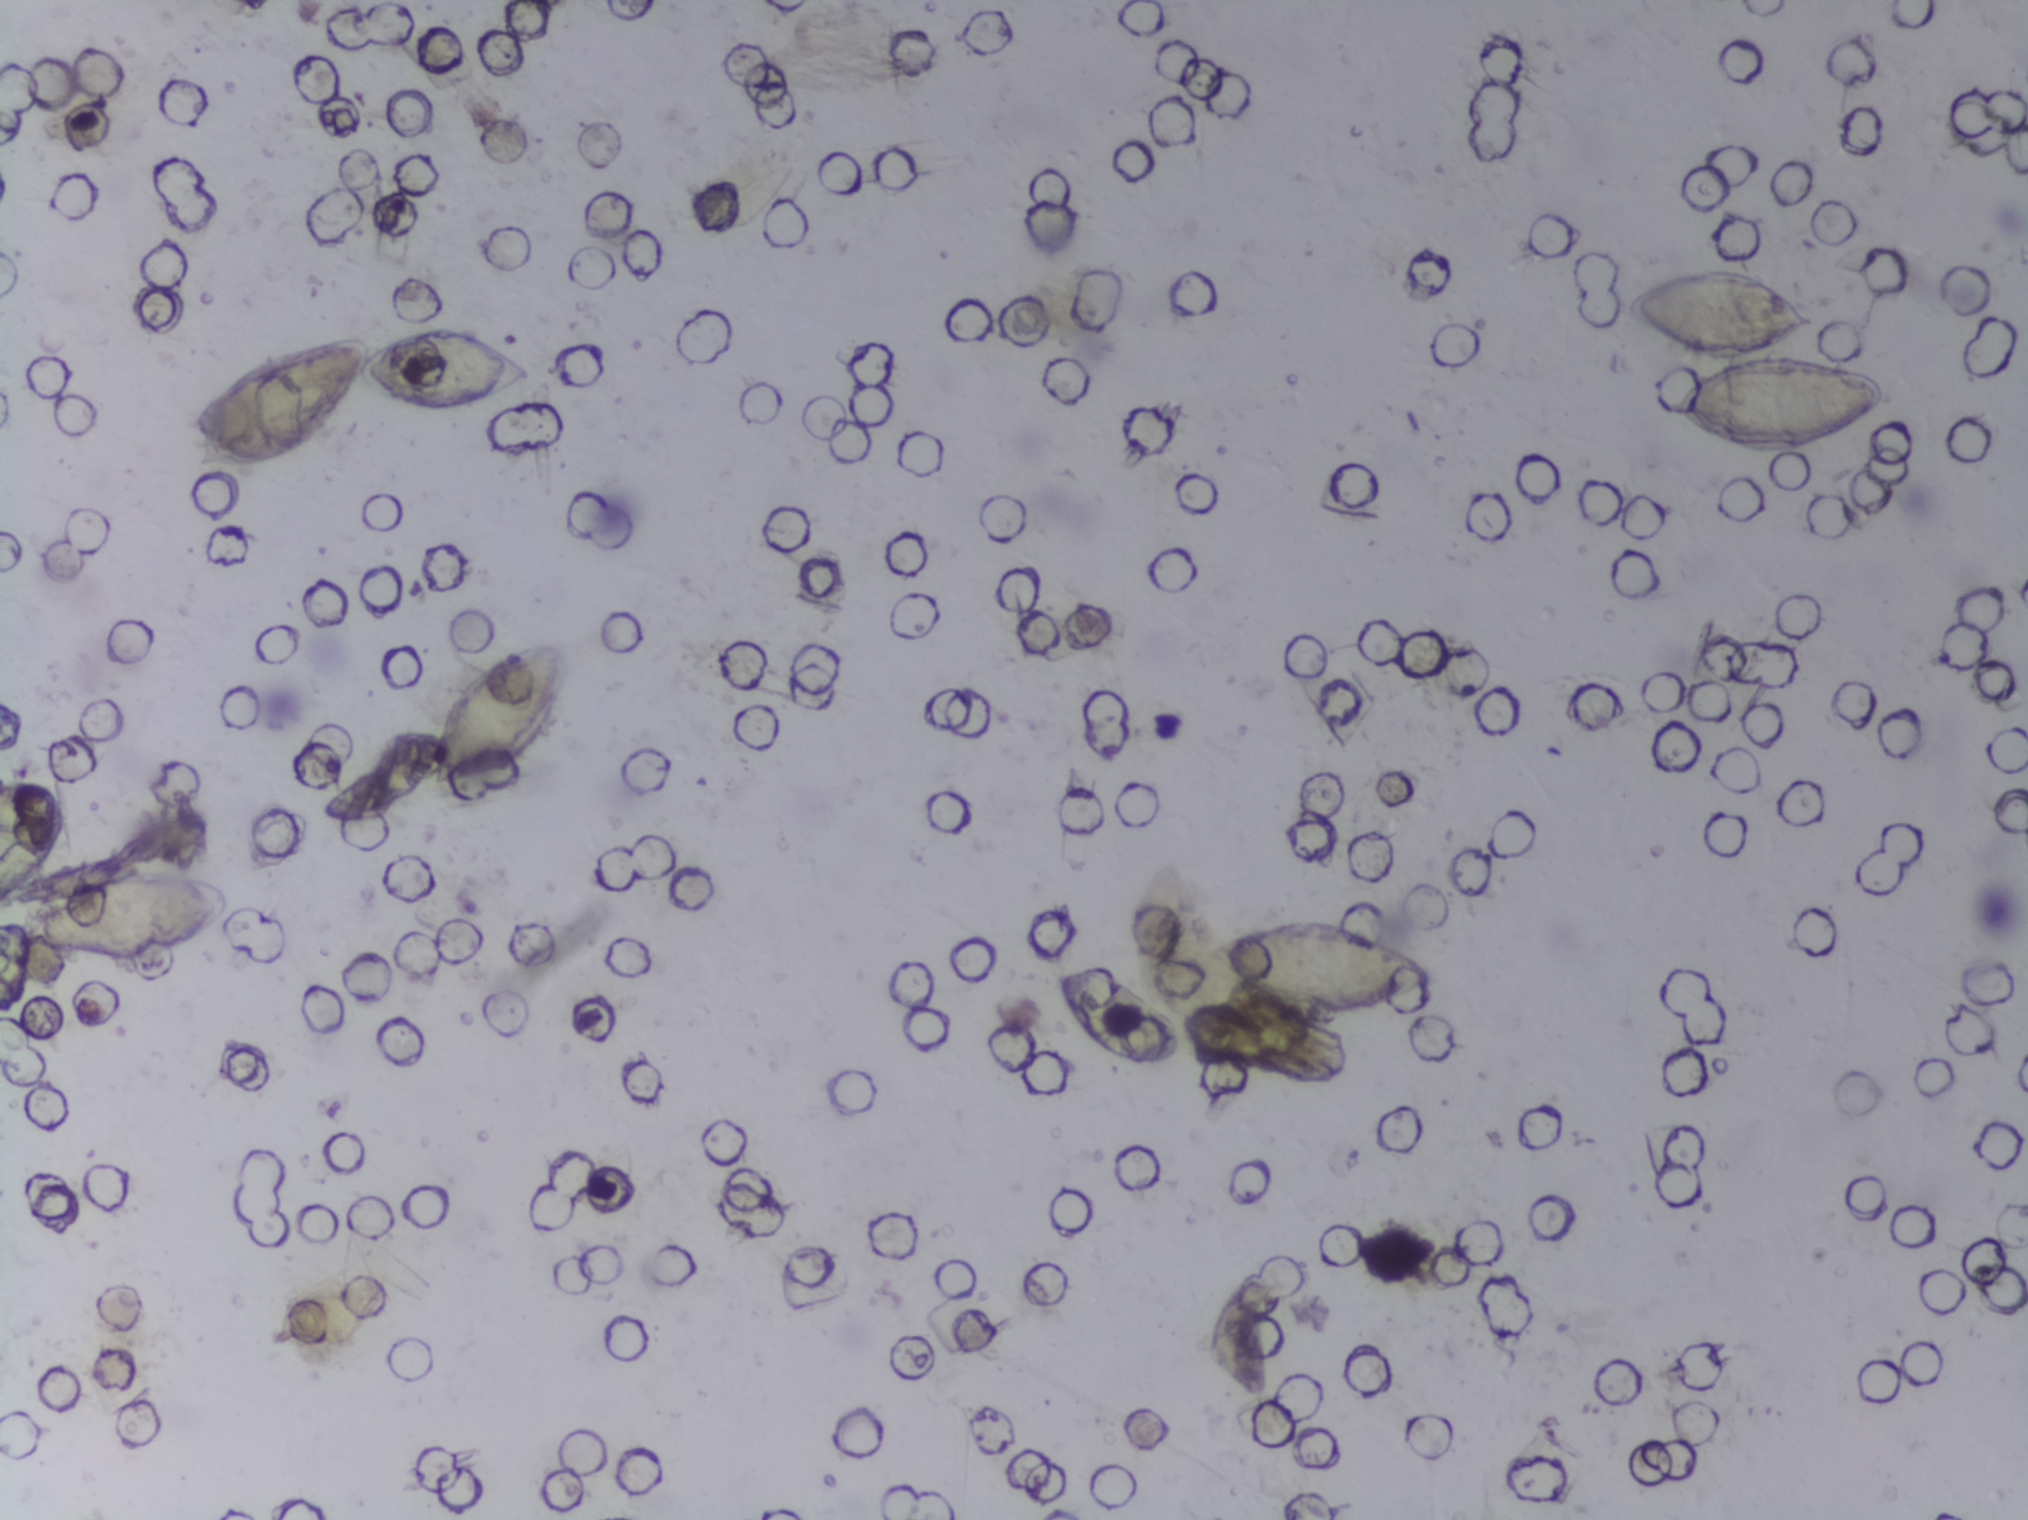
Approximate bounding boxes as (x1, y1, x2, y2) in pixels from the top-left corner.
Findings: seven areas outlined as Schistosoma eggs. Locations: (0, 778, 70, 907) (reaching the left edge of the frame); (0, 867, 230, 1018) (reaching the left edge of the frame); (190, 320, 532, 476); (429, 641, 570, 791); (1046, 965, 1181, 1069); (1195, 915, 1438, 1017); (1618, 264, 1886, 457). Marked pixels, not the boxes around them: about 4.1% of the image. Eggs that touch can end up inside the same outlined area.
Microscope photograph (4× objective) of a membrane that a urine sample was filtered through. Field of view: about 1.5 mm wide and 1.1 mm high.